Urine filtration membrane under a 4× objective, photographed by an automated digital microscope.
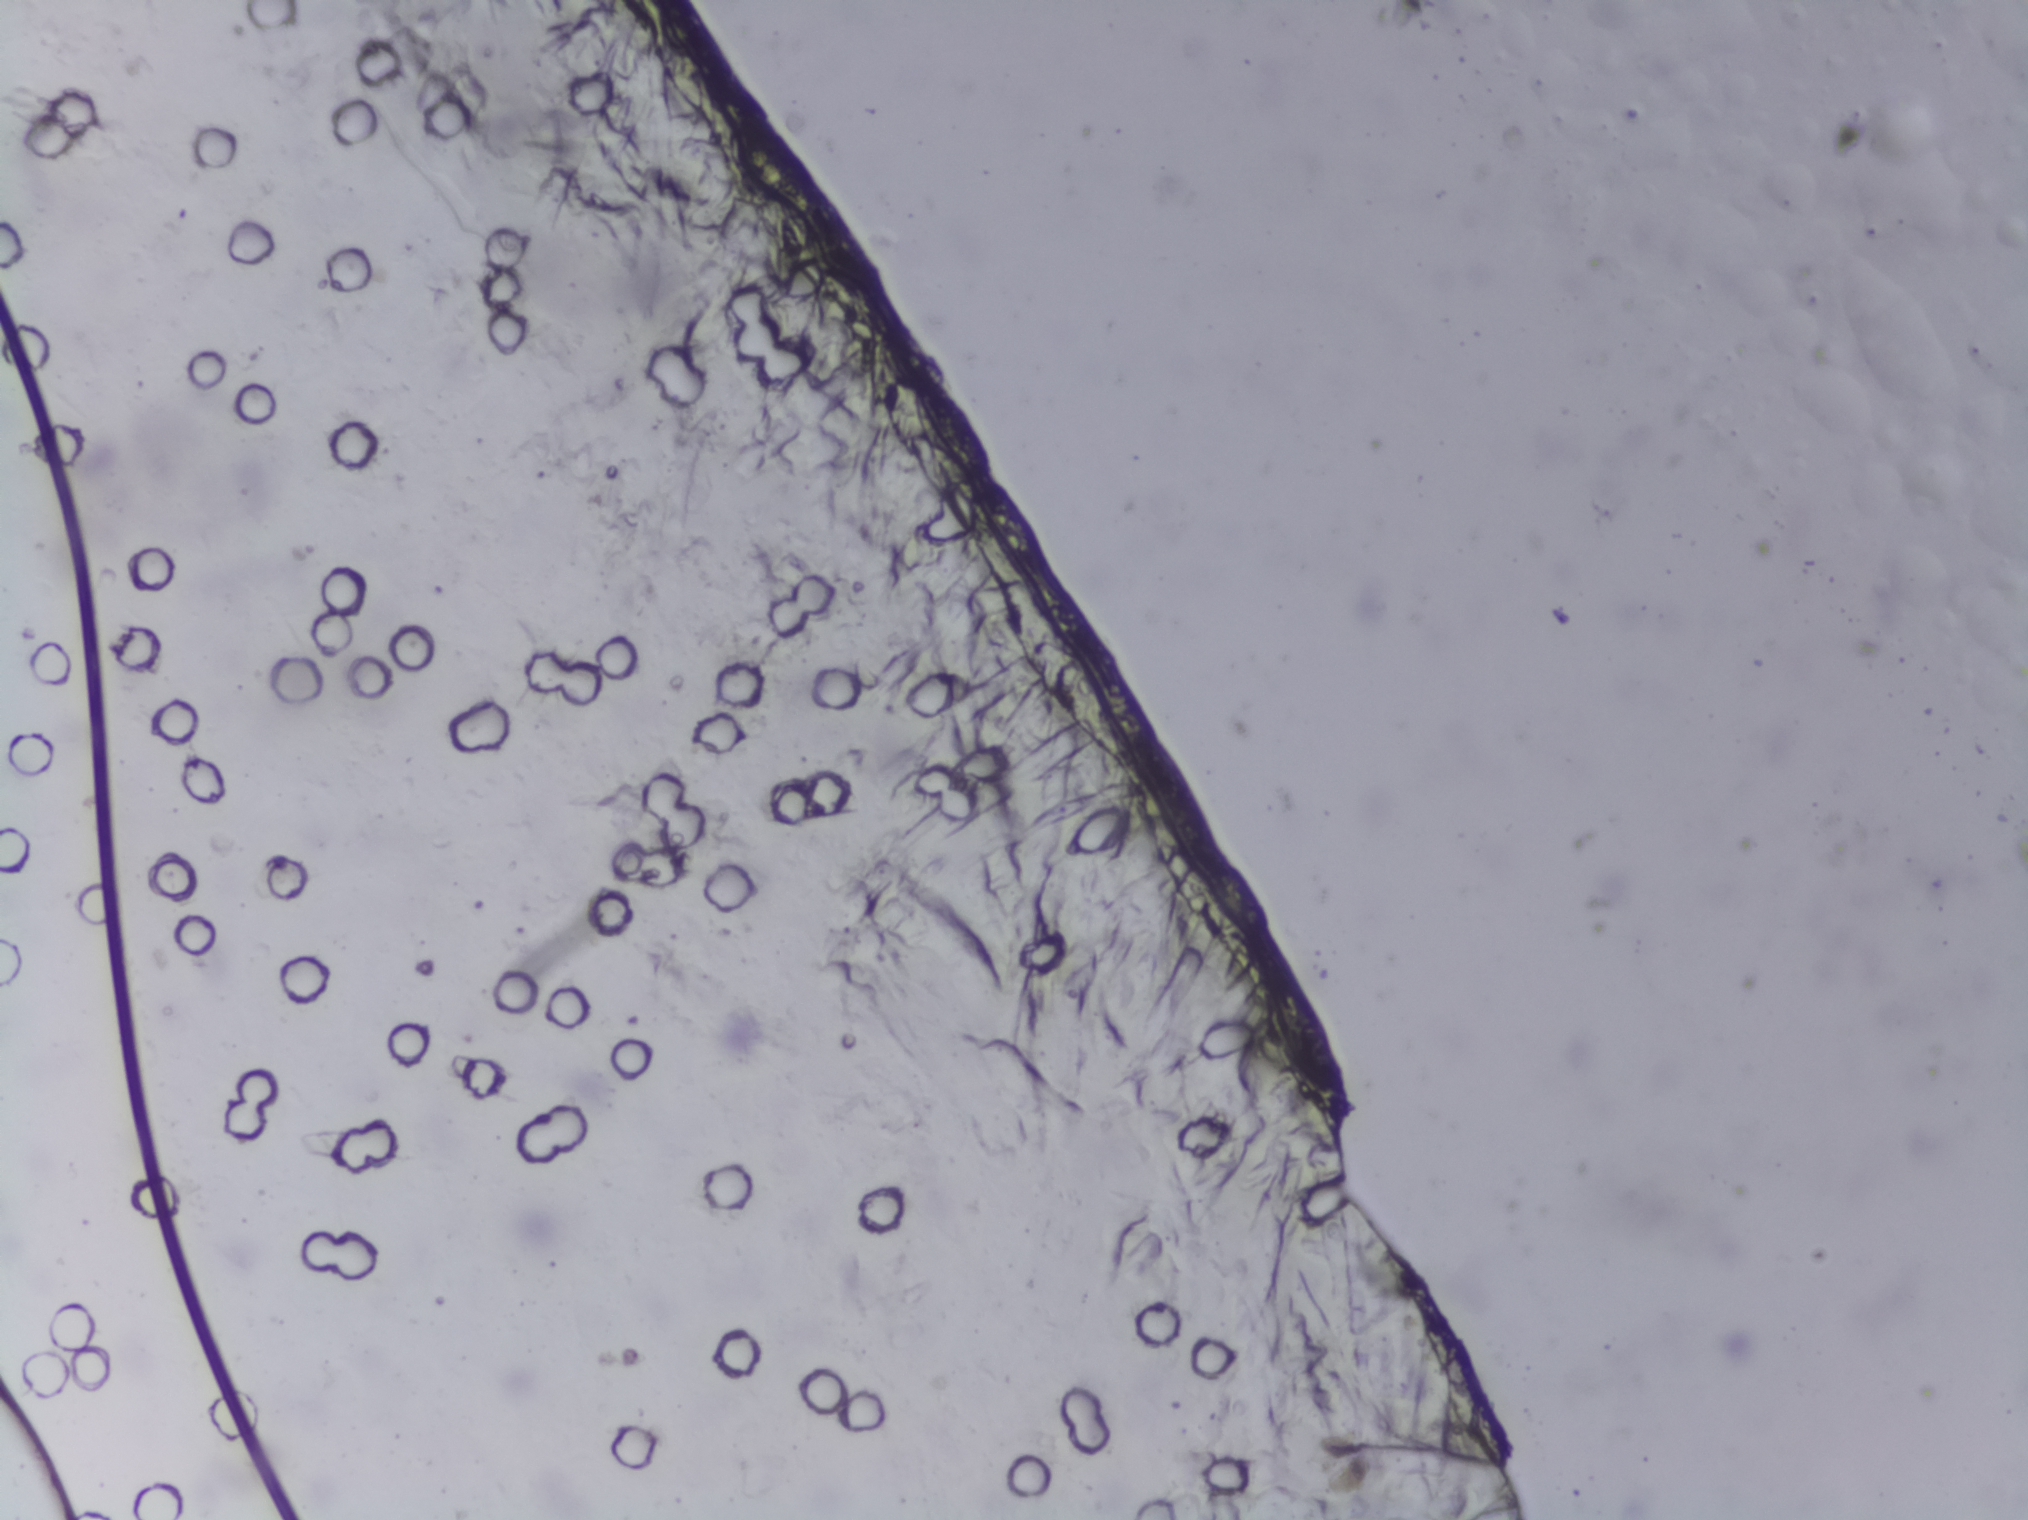
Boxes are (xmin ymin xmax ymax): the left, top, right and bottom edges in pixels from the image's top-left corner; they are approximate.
No Schistosoma egg is outlined in this image's expert annotation.